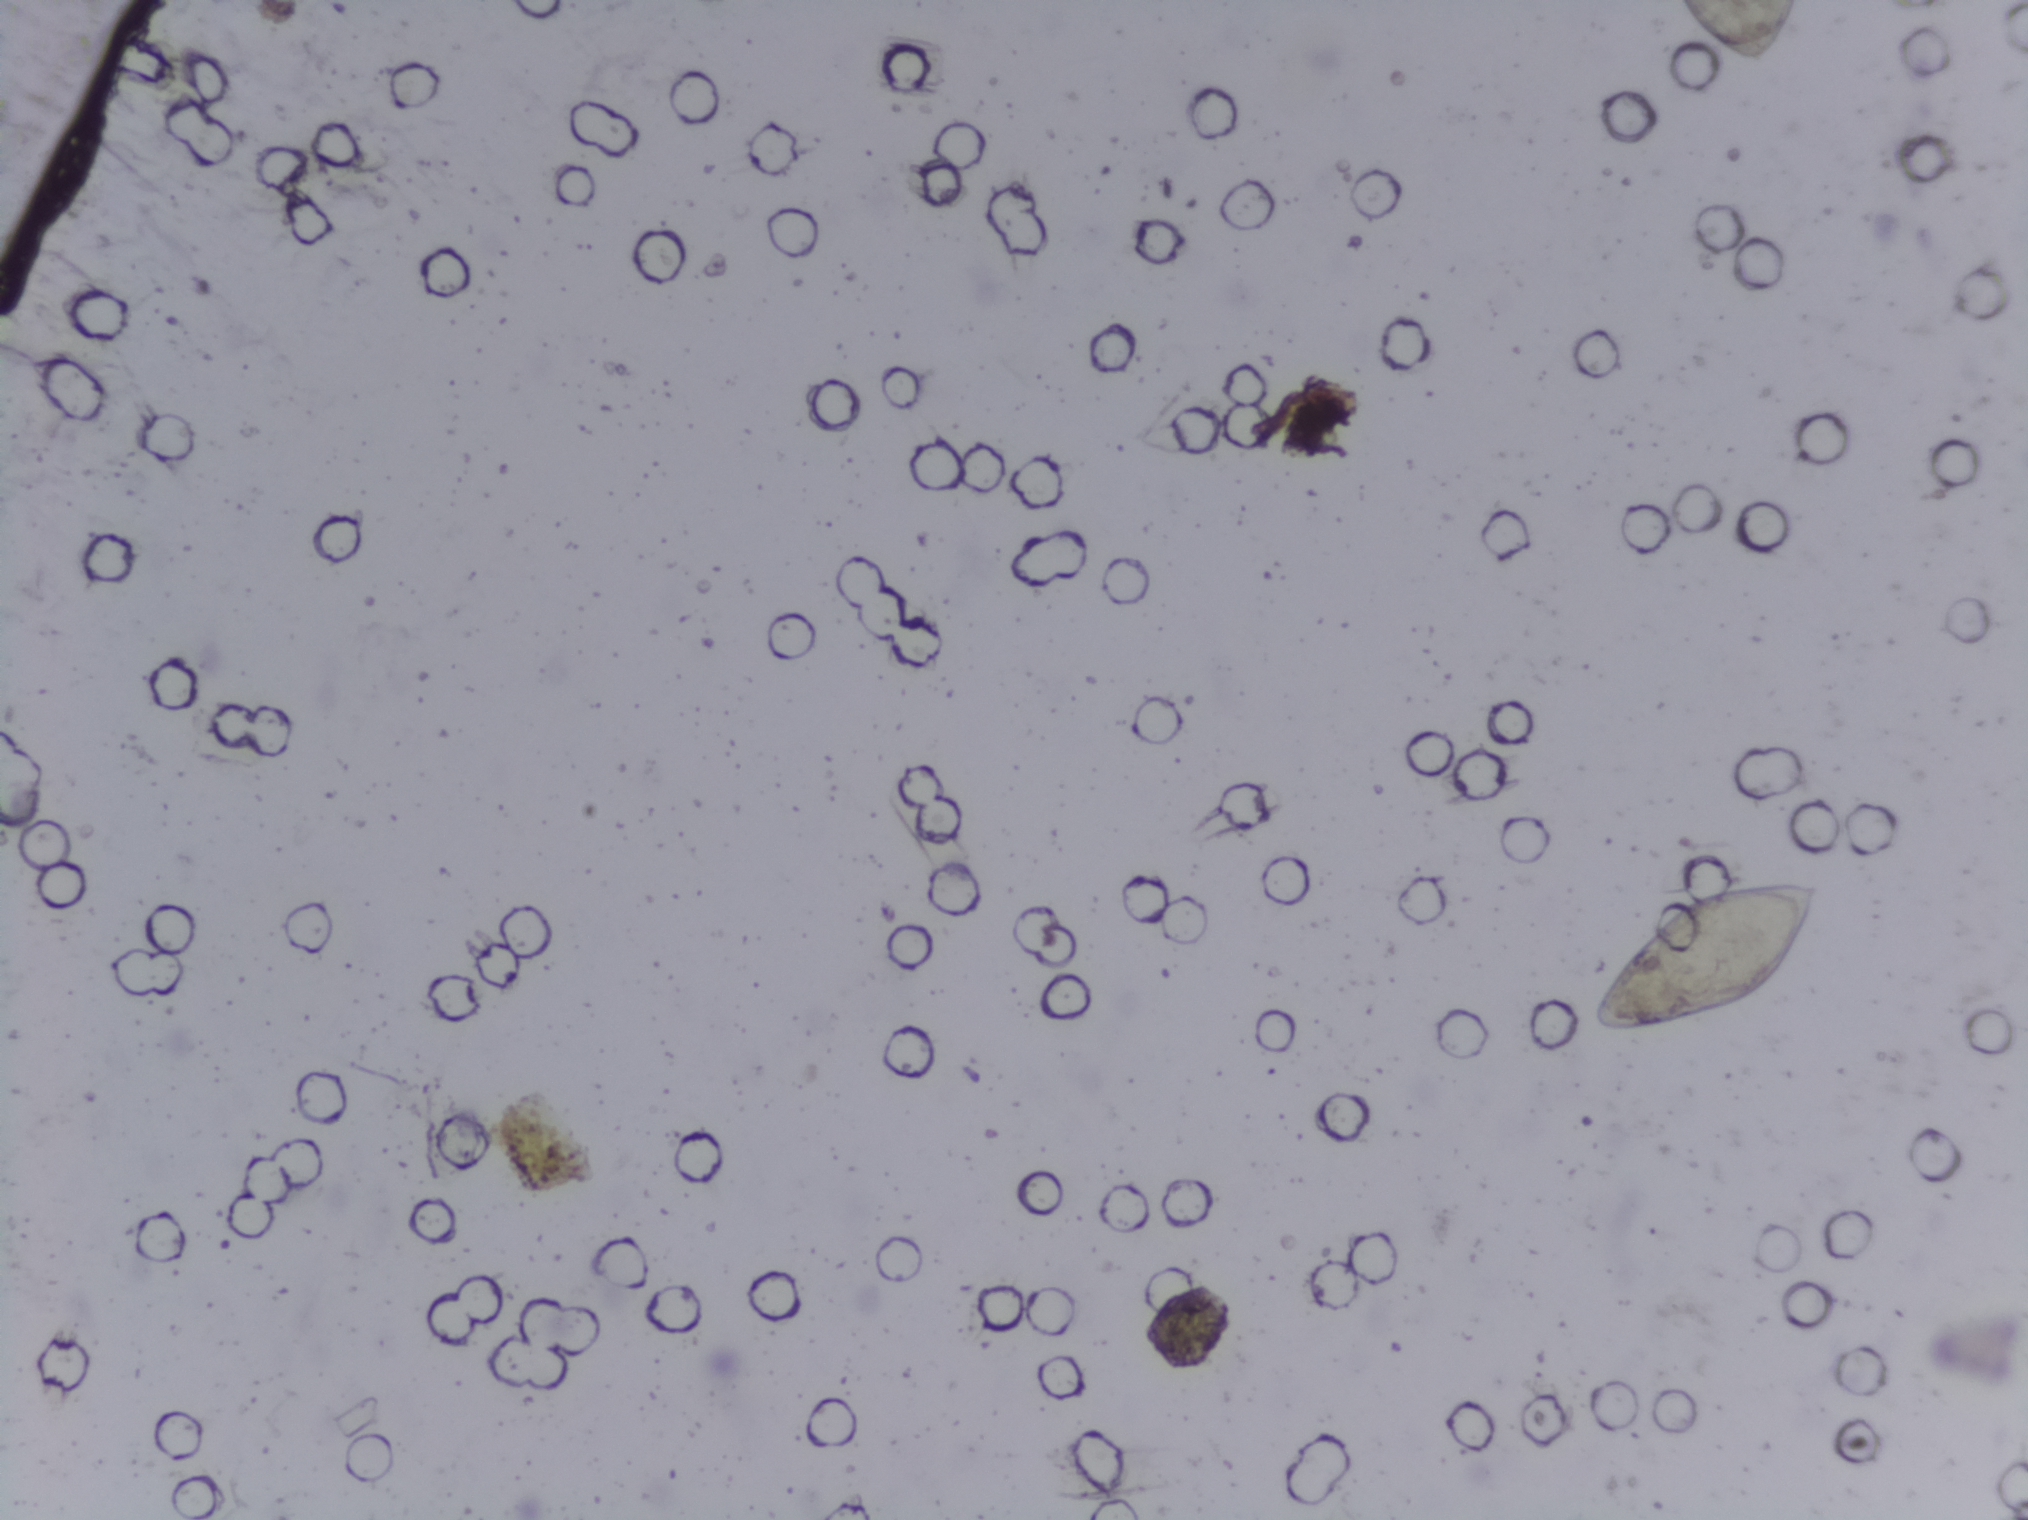
Urine filtration membrane under a 4× objective, photographed by an automated digital microscope.
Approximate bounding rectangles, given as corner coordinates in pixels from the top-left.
Outlined Schistosoma egg areas, left to right:
1. (x1=1589, y1=877, x2=1823, y2=1033)
2. (x1=1674, y1=0, x2=1794, y2=67) (reaching the top edge of the frame)
An outlined area can hold more than one egg. A marked egg may occasionally be S. mansoni rather than S. haematobium.